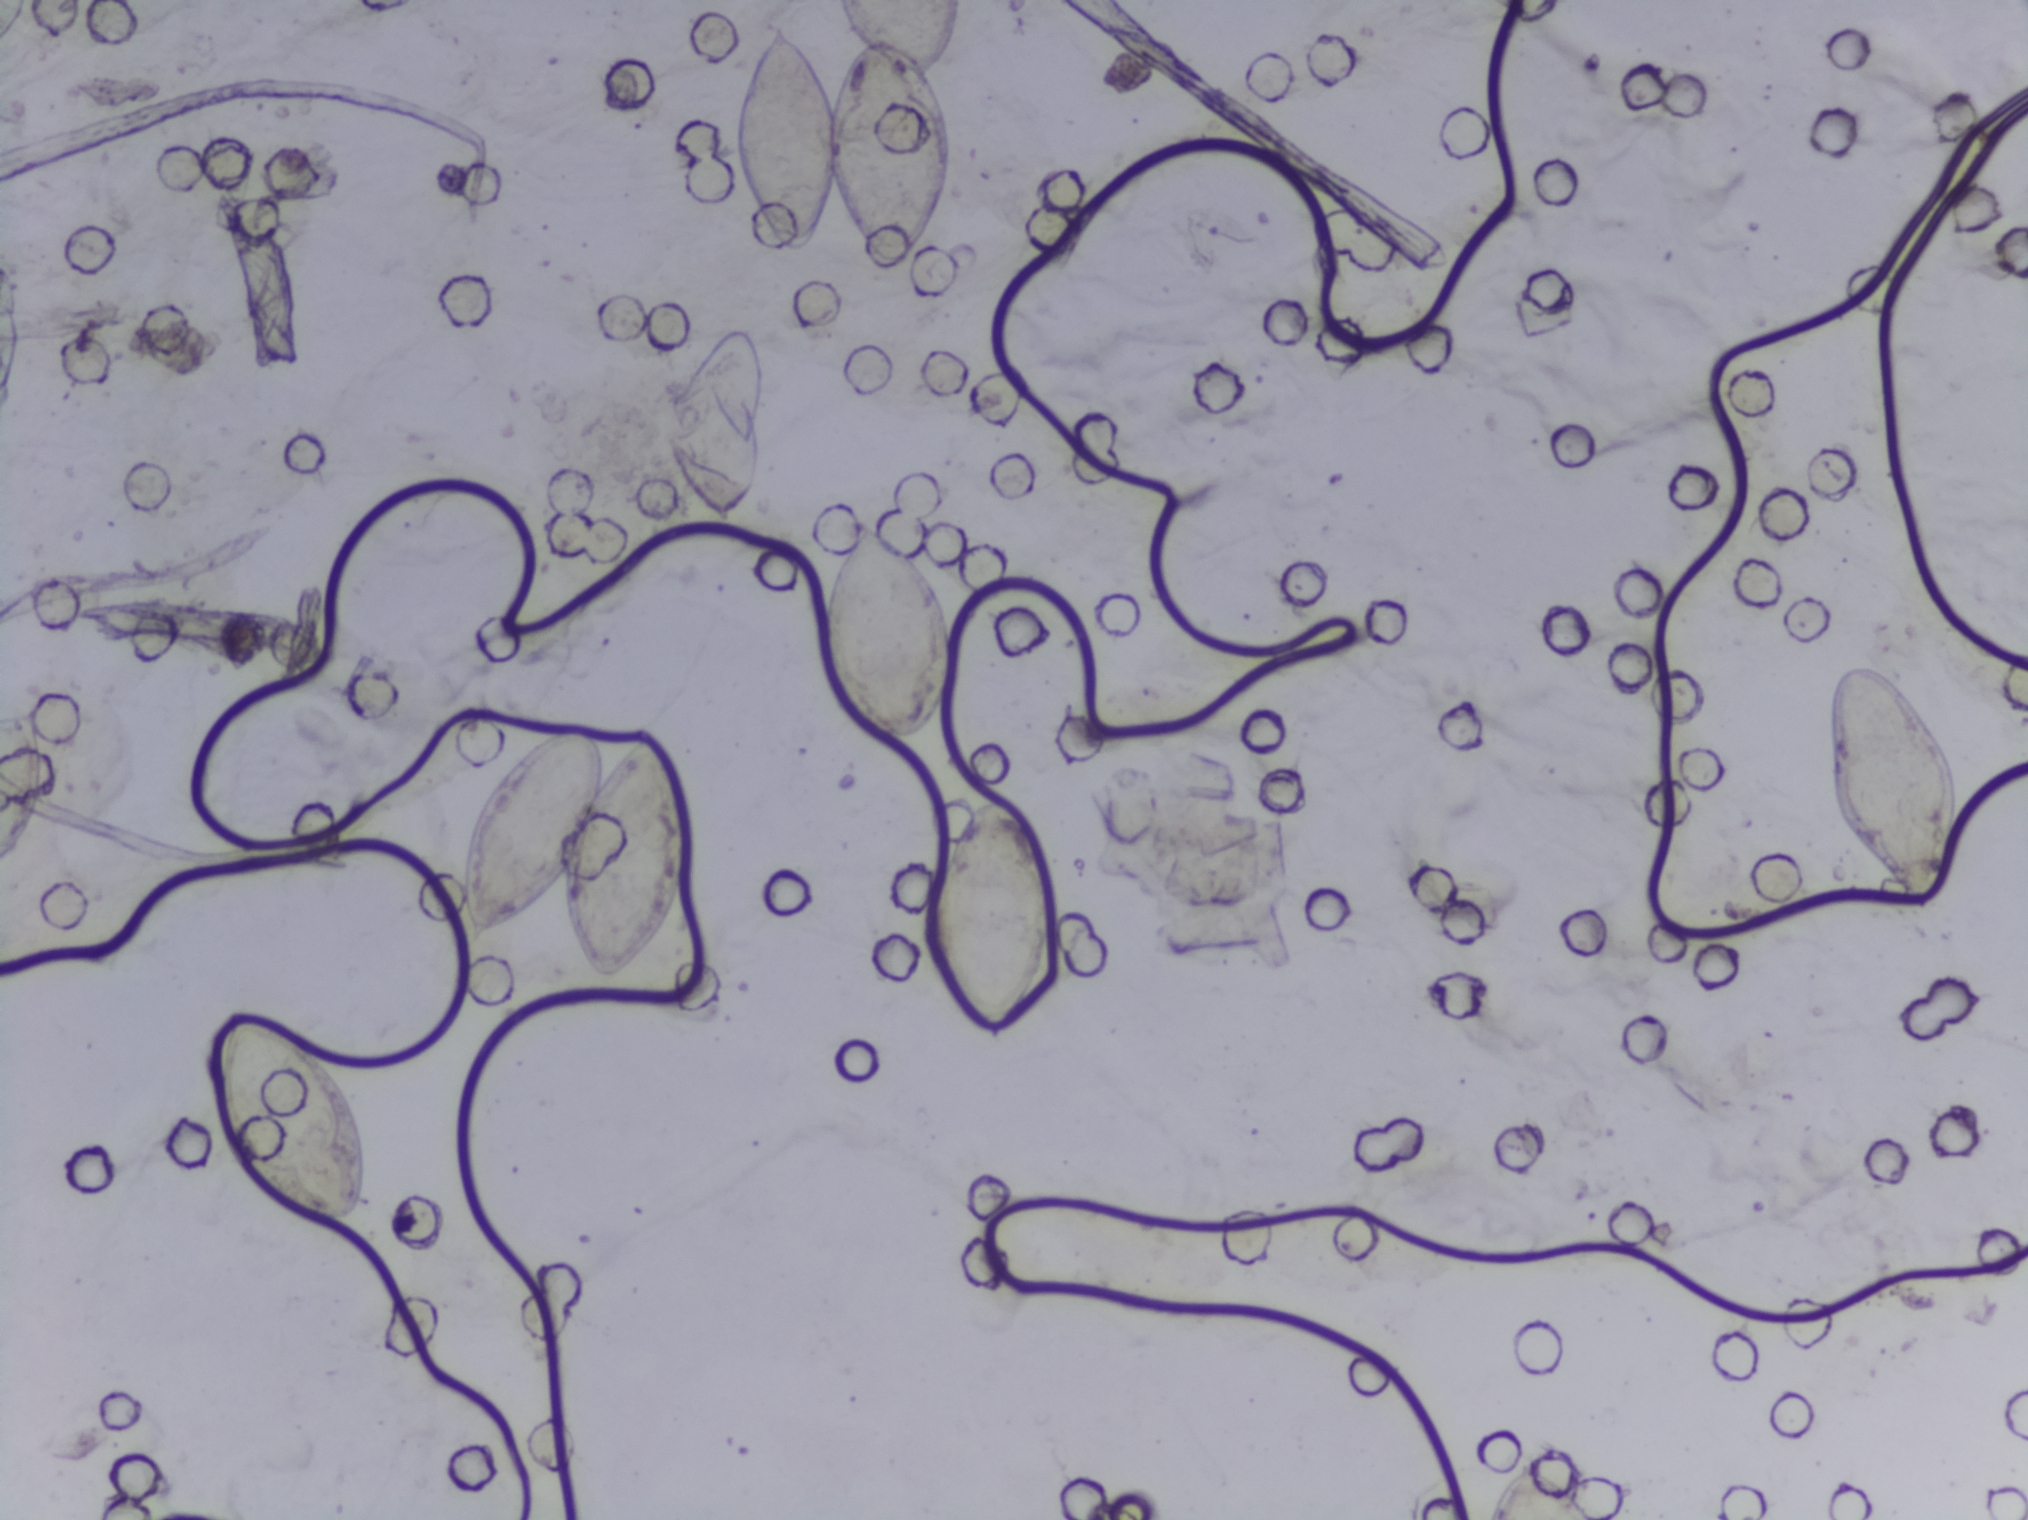
One field of view of a urine filter membrane, 4× objective, 2028 × 1520 pixels.
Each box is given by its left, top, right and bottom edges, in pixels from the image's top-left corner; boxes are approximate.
Areas outlined as Schistosoma eggs: (left=216, top=1002, right=370, bottom=1232); (left=463, top=727, right=693, bottom=982); (left=653, top=315, right=765, bottom=526); (left=729, top=0, right=958, bottom=269) (reaching the top edge of the frame); (left=824, top=512, right=953, bottom=744); (left=927, top=797, right=1058, bottom=1049); (left=1481, top=1455, right=1600, bottom=1519) (reaching the bottom edge of the frame); (left=1821, top=661, right=1964, bottom=918). The marked pixels themselves, not the boxes around them, cover about 6.8% of the image. An outlined area can hold more than one egg.